Urine filtration membrane under a 4× objective, photographed by an automated digital microscope. The image covers about 1.5 × 1.1 mm of the membrane.
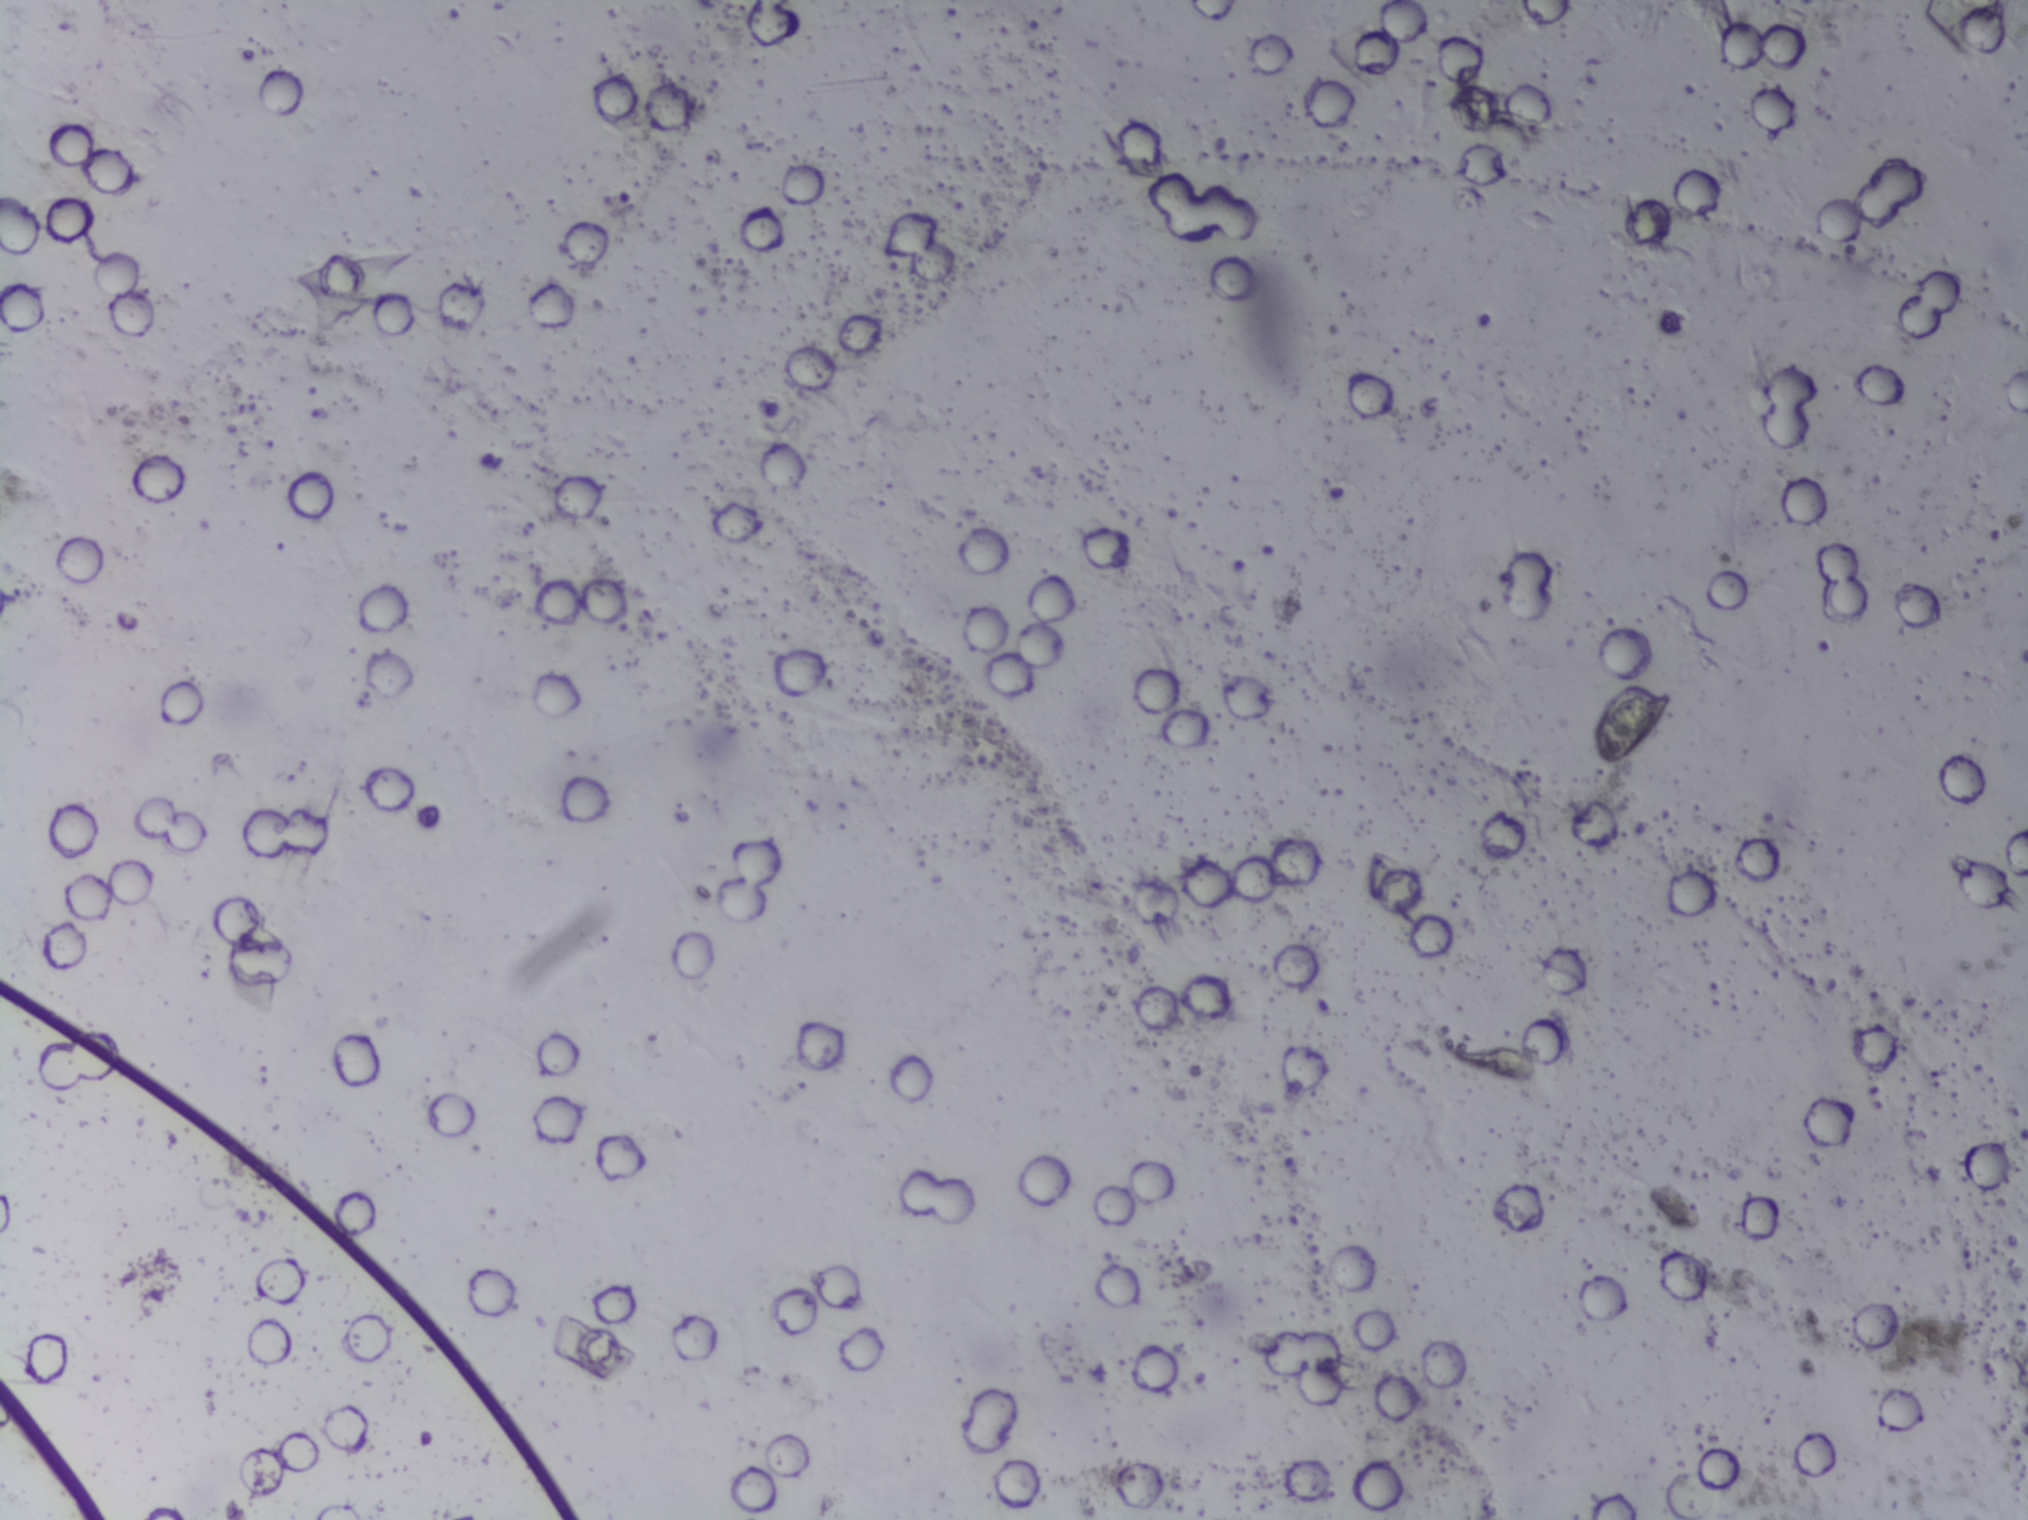
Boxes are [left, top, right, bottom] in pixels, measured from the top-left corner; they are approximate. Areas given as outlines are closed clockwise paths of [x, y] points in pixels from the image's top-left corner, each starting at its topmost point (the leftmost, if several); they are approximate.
No Schistosoma egg is outlined in this image's expert annotation.